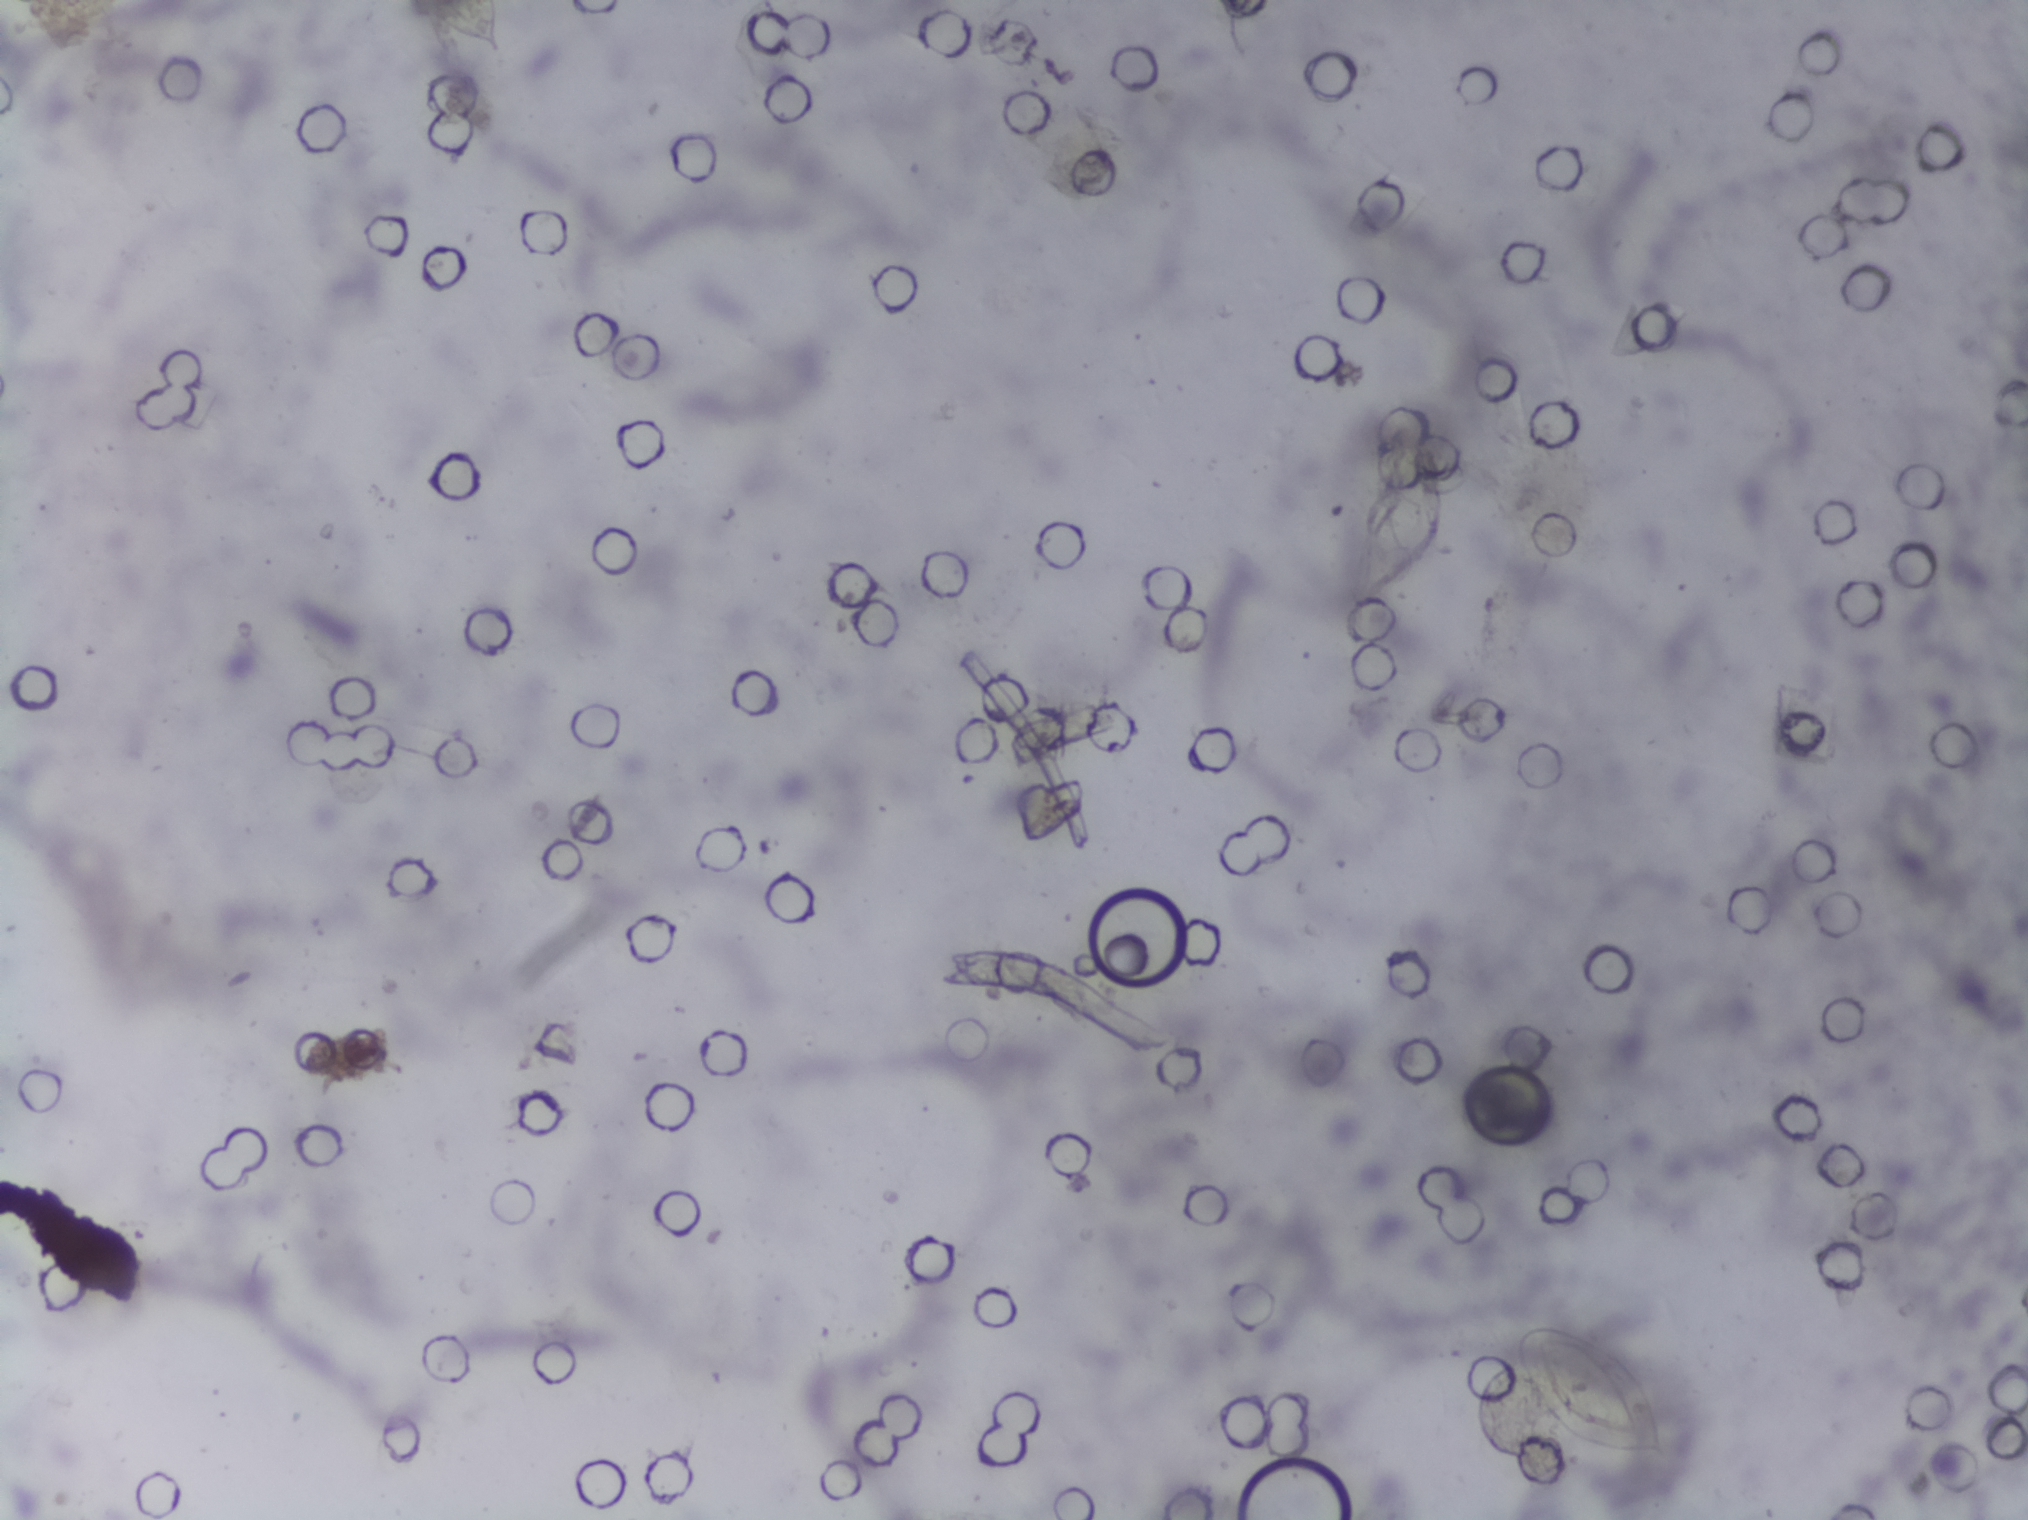
Urine filtration membrane under a 4× objective, photographed by an automated digital microscope.
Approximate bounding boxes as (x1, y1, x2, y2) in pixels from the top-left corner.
Schistosoma eggs, outlined areas: (1515, 1324, 1669, 1459). Eggs that touch can end up inside the same outlined area.